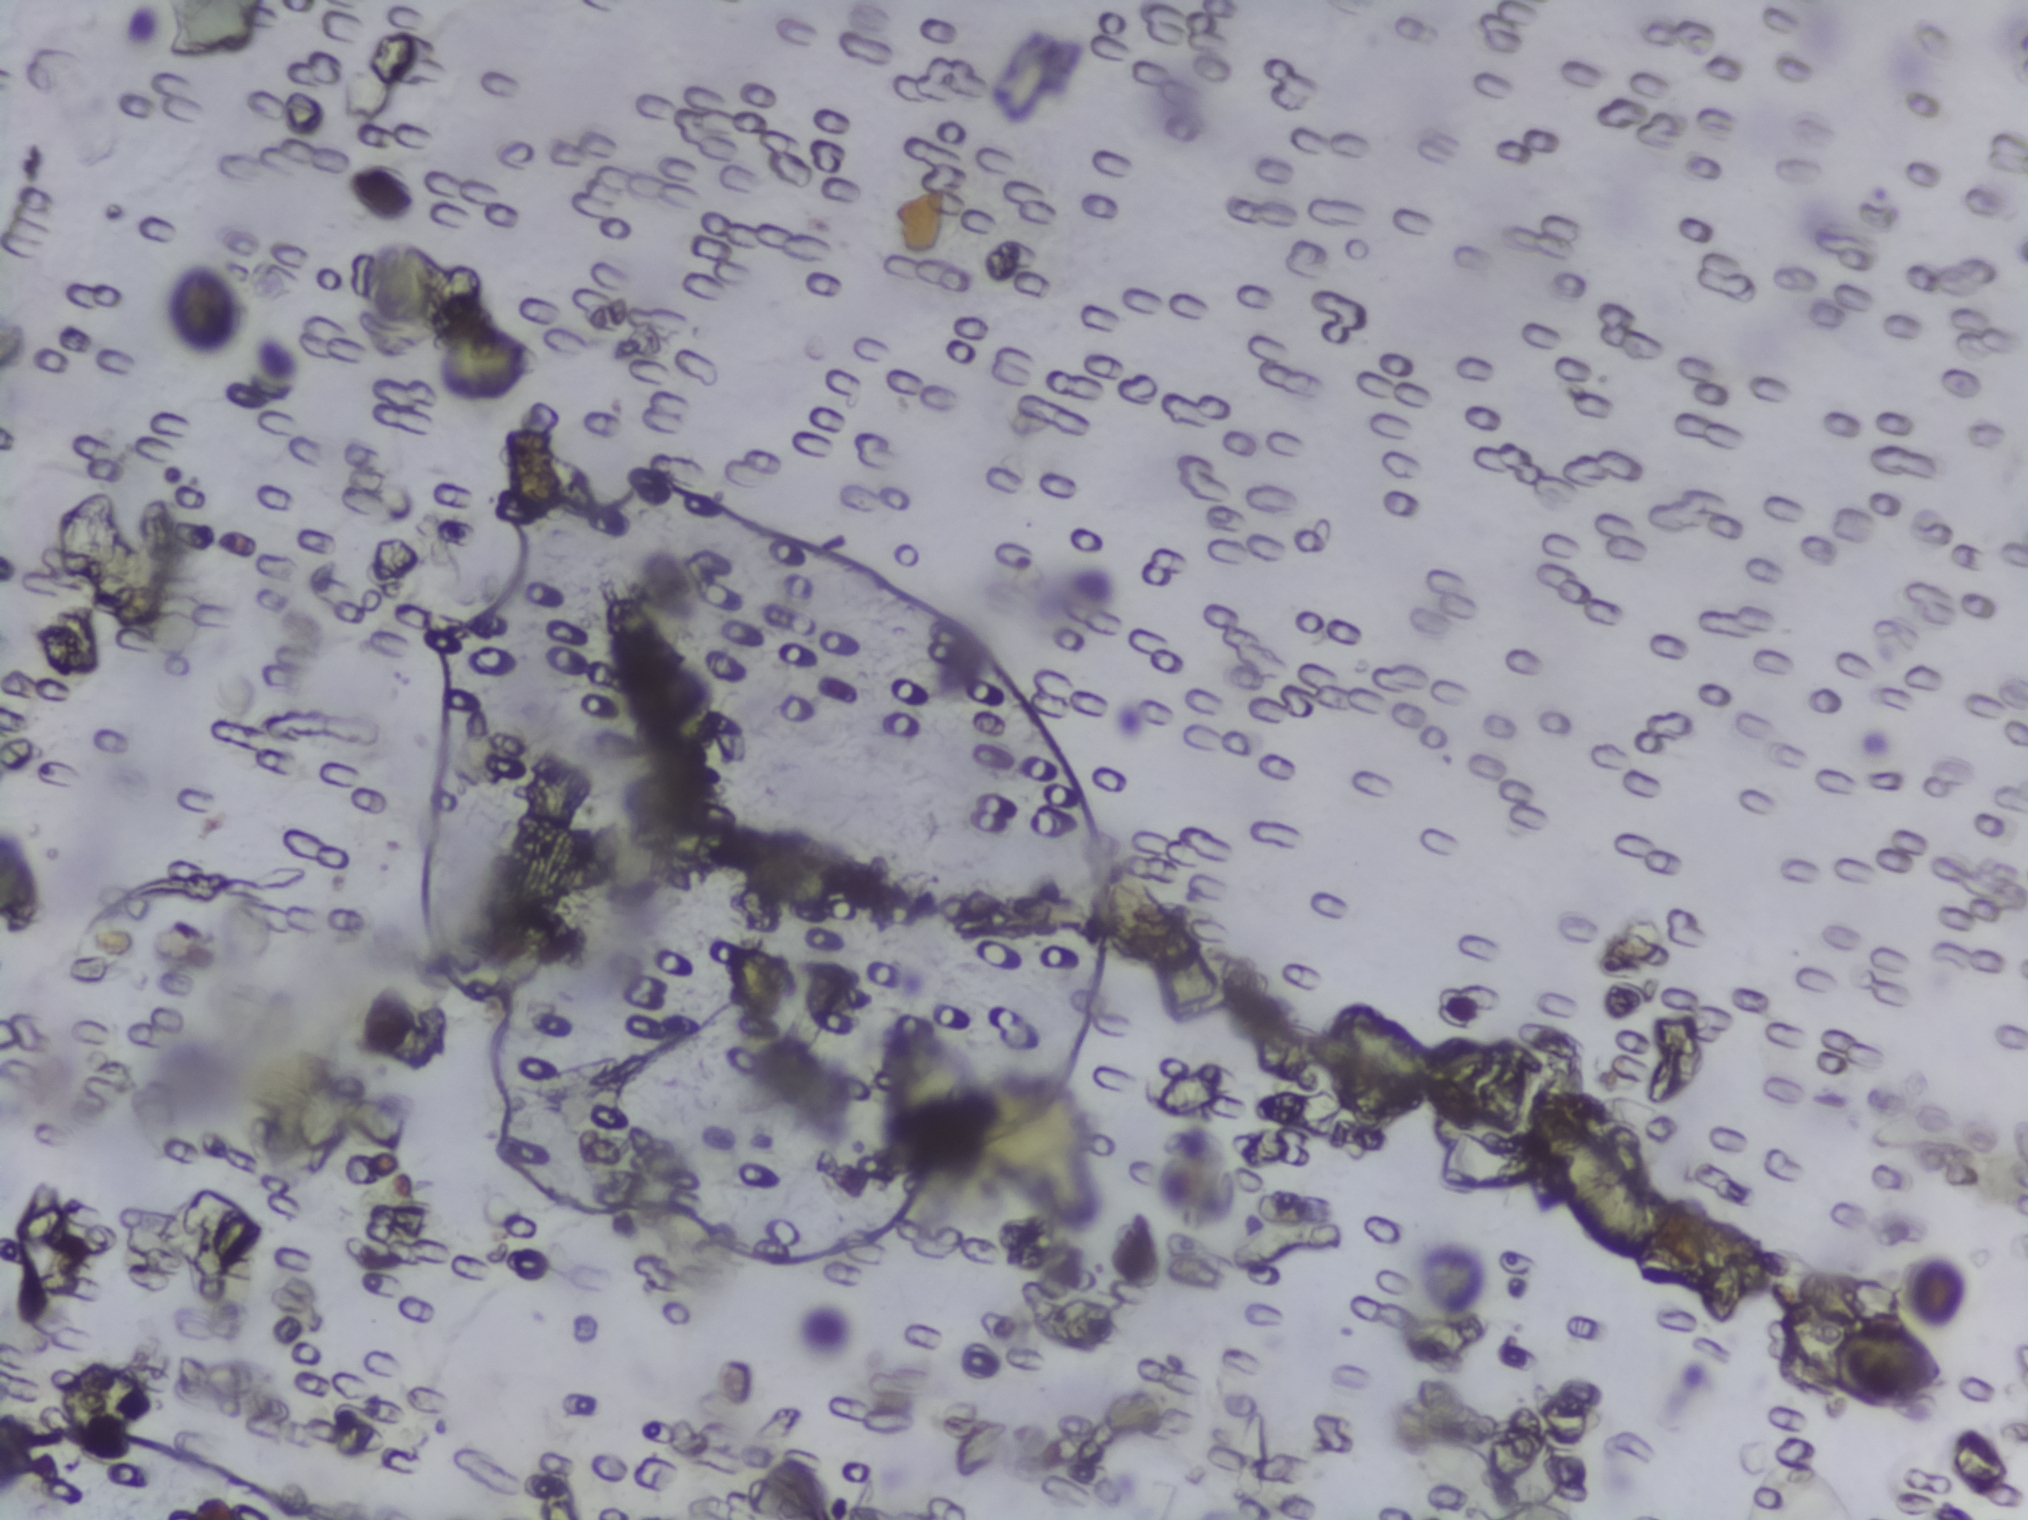
Urine filter membrane photographed through a 4× microscope objective.
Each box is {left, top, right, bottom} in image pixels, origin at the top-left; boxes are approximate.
Schistosoma eggs are outlined in the expert annotation at {1341, 1007, 1435, 1083}; {1532, 1096, 1657, 1266}; {1826, 1325, 1941, 1394} (left to right). A single outlined area may contain several eggs.